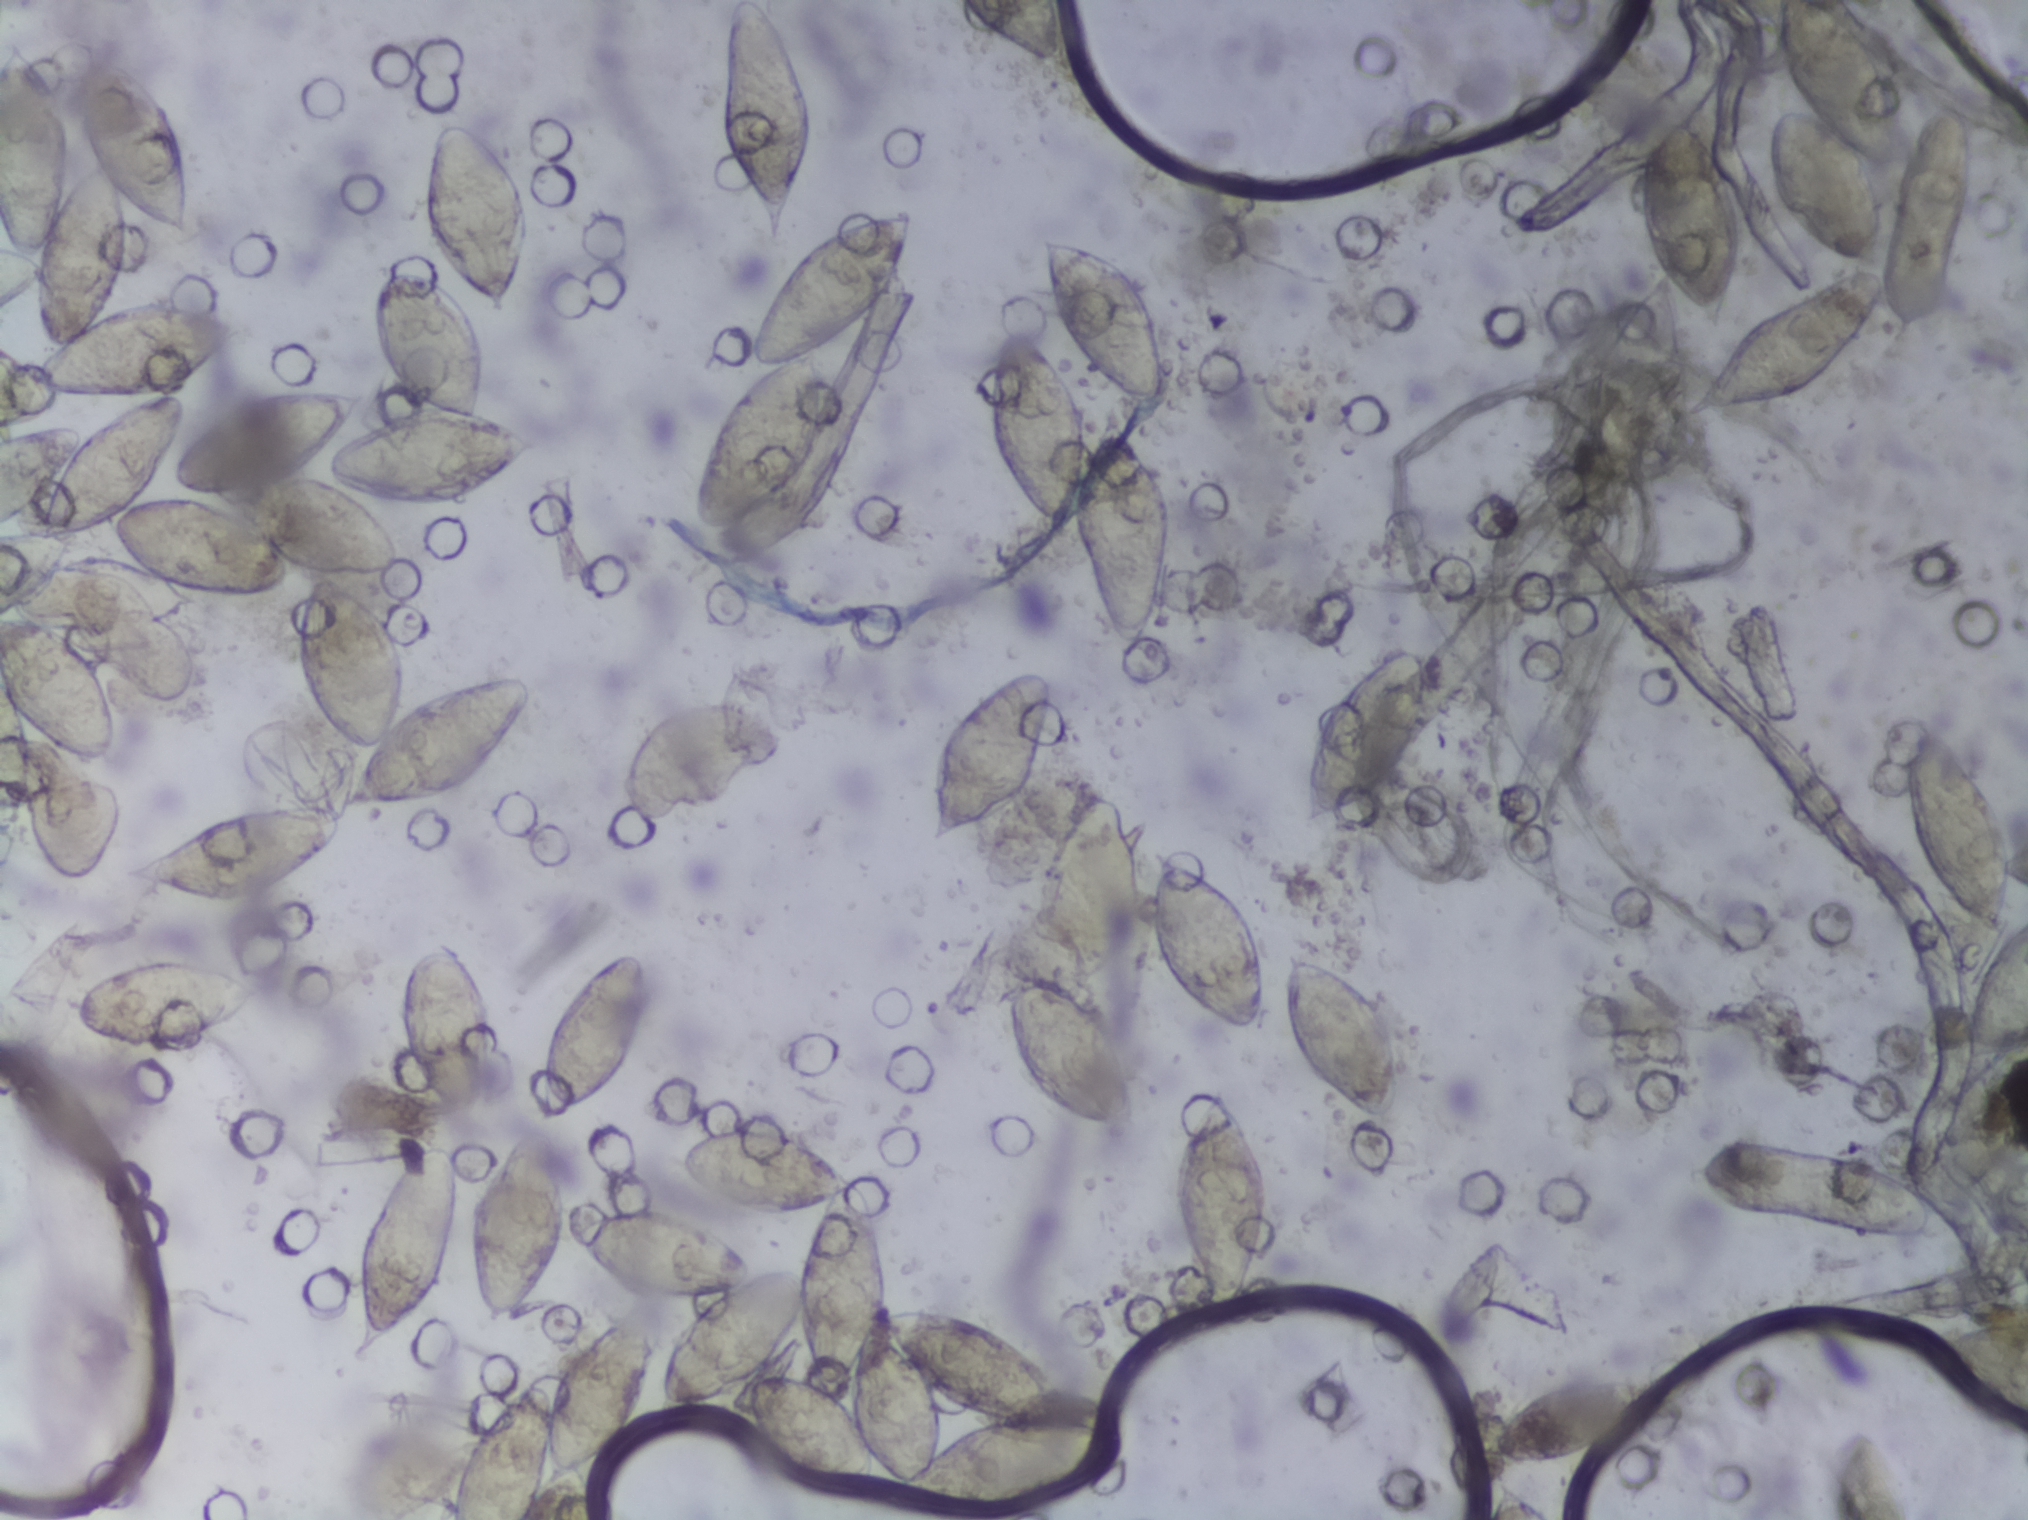
Urine filtration membrane under a 4× objective, photographed by an automated digital microscope. The image covers about 1.5 × 1.1 mm of the membrane.
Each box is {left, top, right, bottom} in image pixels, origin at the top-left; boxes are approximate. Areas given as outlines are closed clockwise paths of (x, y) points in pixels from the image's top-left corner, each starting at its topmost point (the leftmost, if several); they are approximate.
Areas outlined as Schistosoma eggs: outline (3, 30), (21, 35), (50, 73), (55, 105), (71, 129), (75, 176), (94, 155), (84, 140), (77, 97), (77, 56), (89, 45), (135, 52), (128, 53), (170, 90), (189, 131), (196, 236), (173, 241), (139, 219), (141, 246), (124, 298), (193, 297), (237, 314), (245, 334), (181, 392), (186, 427), (145, 503), (166, 496), (217, 497), (181, 490), (170, 466), (185, 436), (211, 412), (251, 392), (294, 384), (369, 392), (370, 402), (327, 455), (376, 424), (405, 415), (418, 405), (389, 385), (377, 362), (374, 291), (382, 278), (403, 268), (432, 271), (459, 291), (483, 334), (487, 409), (543, 444), (461, 505), (413, 508), (362, 491), (397, 526), (404, 561), (387, 576), (343, 578), (394, 620), (405, 644), (409, 700), (466, 673), (528, 670), (535, 676), (533, 723), (493, 773), (472, 779), (459, 795), (398, 814), (343, 806), (341, 778), (354, 753), (314, 719), (291, 661), (300, 596), (316, 575), (296, 566), (290, 584), (275, 592), (205, 596), (197, 613), (162, 628), (67, 632), (98, 660), (118, 708), (119, 741), (110, 754), (66, 753), (33, 738), (6, 708), (0, 697), (0, 342), (40, 354), (27, 320), (32, 287), (22, 286), (0, 305) (a cluster of eggs; reaching the left edge of the frame); box {69, 955, 263, 1054}; box {118, 799, 343, 911}; box {347, 1138, 461, 1362}; box {393, 939, 496, 1128}; box {423, 122, 533, 314}; box {447, 1307, 658, 1519} (reaching the bottom edge of the frame); outline (620, 948), (636, 948), (654, 964), (638, 1055), (598, 1107), (545, 1127), (569, 1179), (563, 1251), (527, 1308), (485, 1326), (465, 1276), (463, 1220), (498, 1149), (523, 1126), (544, 1124), (541, 1057), (554, 1000), (586, 968); outline (731, 1119), (786, 1125), (840, 1156), (875, 1201), (884, 1234), (886, 1305), (924, 1302), (998, 1327), (1043, 1365), (1054, 1411), (1100, 1418), (1119, 1430), (1116, 1453), (1062, 1495), (994, 1513), (939, 1512), (901, 1496), (876, 1473), (860, 1491), (834, 1493), (776, 1468), (746, 1424), (741, 1383), (689, 1408), (661, 1408), (656, 1388), (670, 1338), (689, 1308), (706, 1300), (630, 1298), (611, 1290), (573, 1249), (572, 1222), (646, 1204), (682, 1209), (740, 1241), (754, 1256), (757, 1276), (799, 1268), (798, 1249), (819, 1210), (738, 1216), (713, 1203), (675, 1163), (684, 1136) (a cluster of eggs); outline (898, 204), (909, 204), (918, 221), (917, 253), (904, 287), (845, 350), (823, 358), (832, 412), (806, 472), (769, 511), (736, 532), (696, 533), (689, 500), (708, 436), (729, 395), (757, 370), (747, 361), (747, 339), (778, 276), (814, 234); box {717, 0, 813, 246} (reaching the top edge of the frame); box {928, 669, 1053, 846}; box {951, 0, 1079, 79} (reaching the top edge of the frame); box {984, 234, 1177, 668} (a cluster of eggs); box {1000, 781, 1269, 1132} (a cluster of eggs); box {1170, 1076, 1273, 1319}; box {1280, 947, 1419, 1126}; box {1305, 651, 1431, 823}; box {1481, 1374, 1650, 1467}; box {1637, 113, 1740, 334}; outline (1780, 0), (1852, 0), (1884, 37), (1900, 107), (1900, 162), (1876, 168), (1885, 195), (1880, 310), (1825, 390), (1783, 405), (1685, 422), (1687, 397), (1749, 322), (1798, 287), (1851, 268), (1795, 230), (1777, 200), (1768, 131), (1779, 103), (1803, 103), (1780, 66) (reaching the top edge of the frame); box {1901, 725, 2027, 1051} (reaching the right edge of the frame); box {1932, 1315, 2027, 1420} (reaching the right edge of the frame). Marked pixels, not the boxes and the outlines around them: about 25% of the image. Eggs that touch can end up inside the same outlined area.